Urine filtration membrane under a 4× objective, photographed by an automated digital microscope.
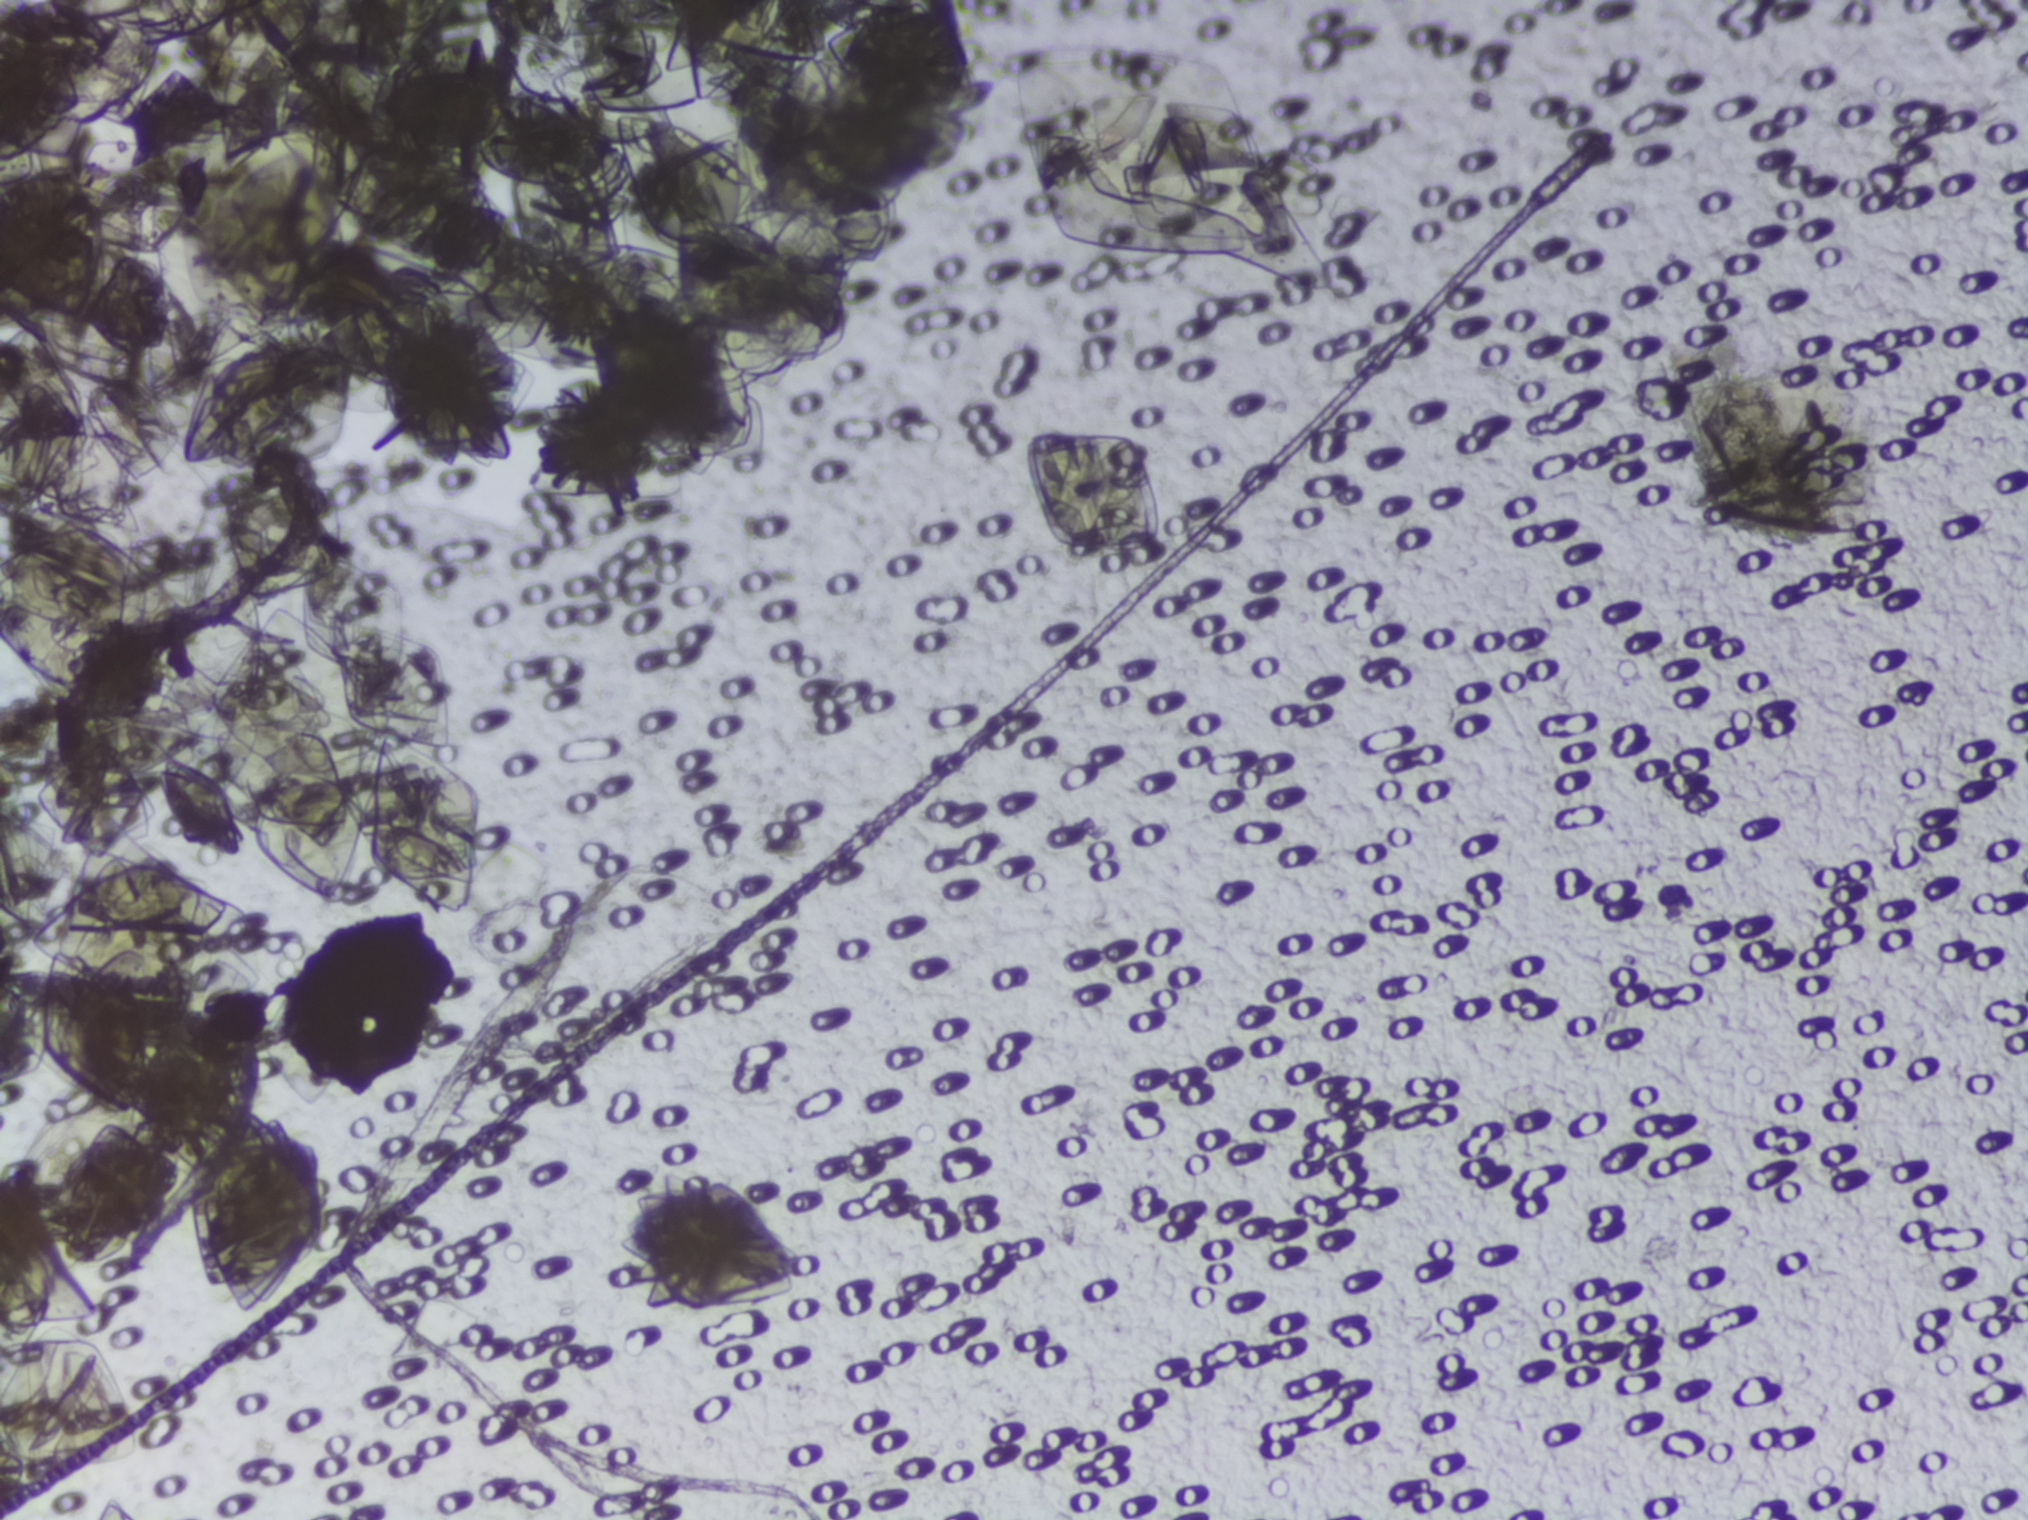
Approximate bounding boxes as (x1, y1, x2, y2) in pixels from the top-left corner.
The expert annotation outlines no Schistosoma egg in this image.